Urine filter membrane photographed through a 4× microscope objective.
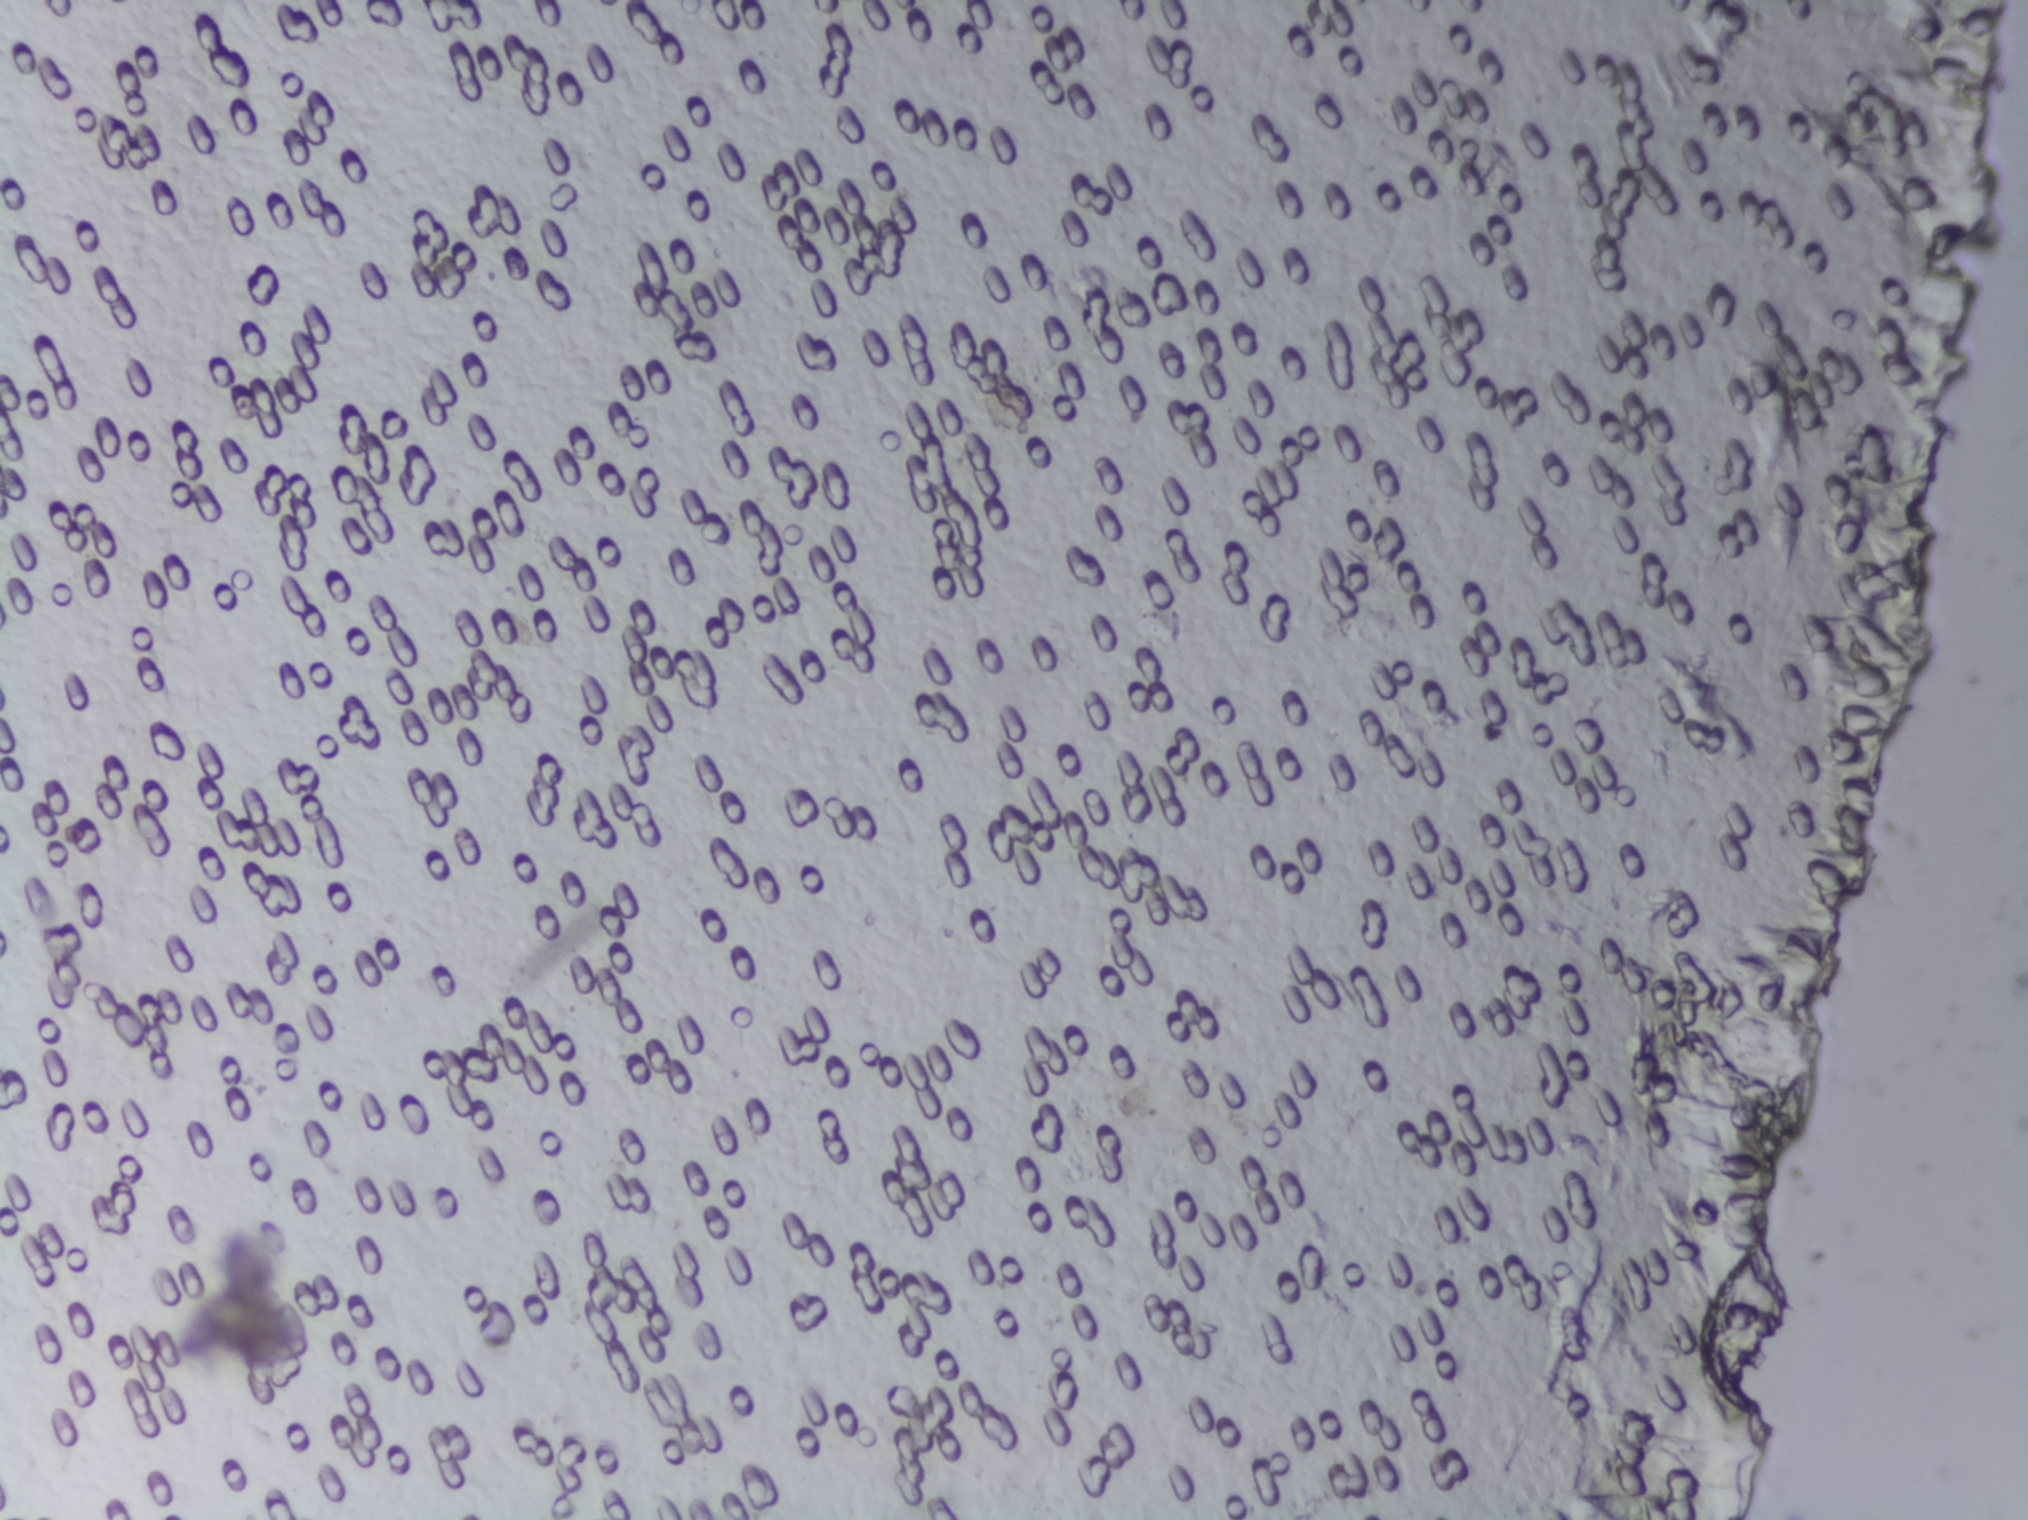
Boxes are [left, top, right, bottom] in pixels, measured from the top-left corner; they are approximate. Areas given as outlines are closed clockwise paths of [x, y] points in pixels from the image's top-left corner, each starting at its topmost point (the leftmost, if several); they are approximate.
The expert annotation marks no Schistosoma egg in this field of view.